Photograph from an automated digital microscope: urine filter membrane, 4× objective.
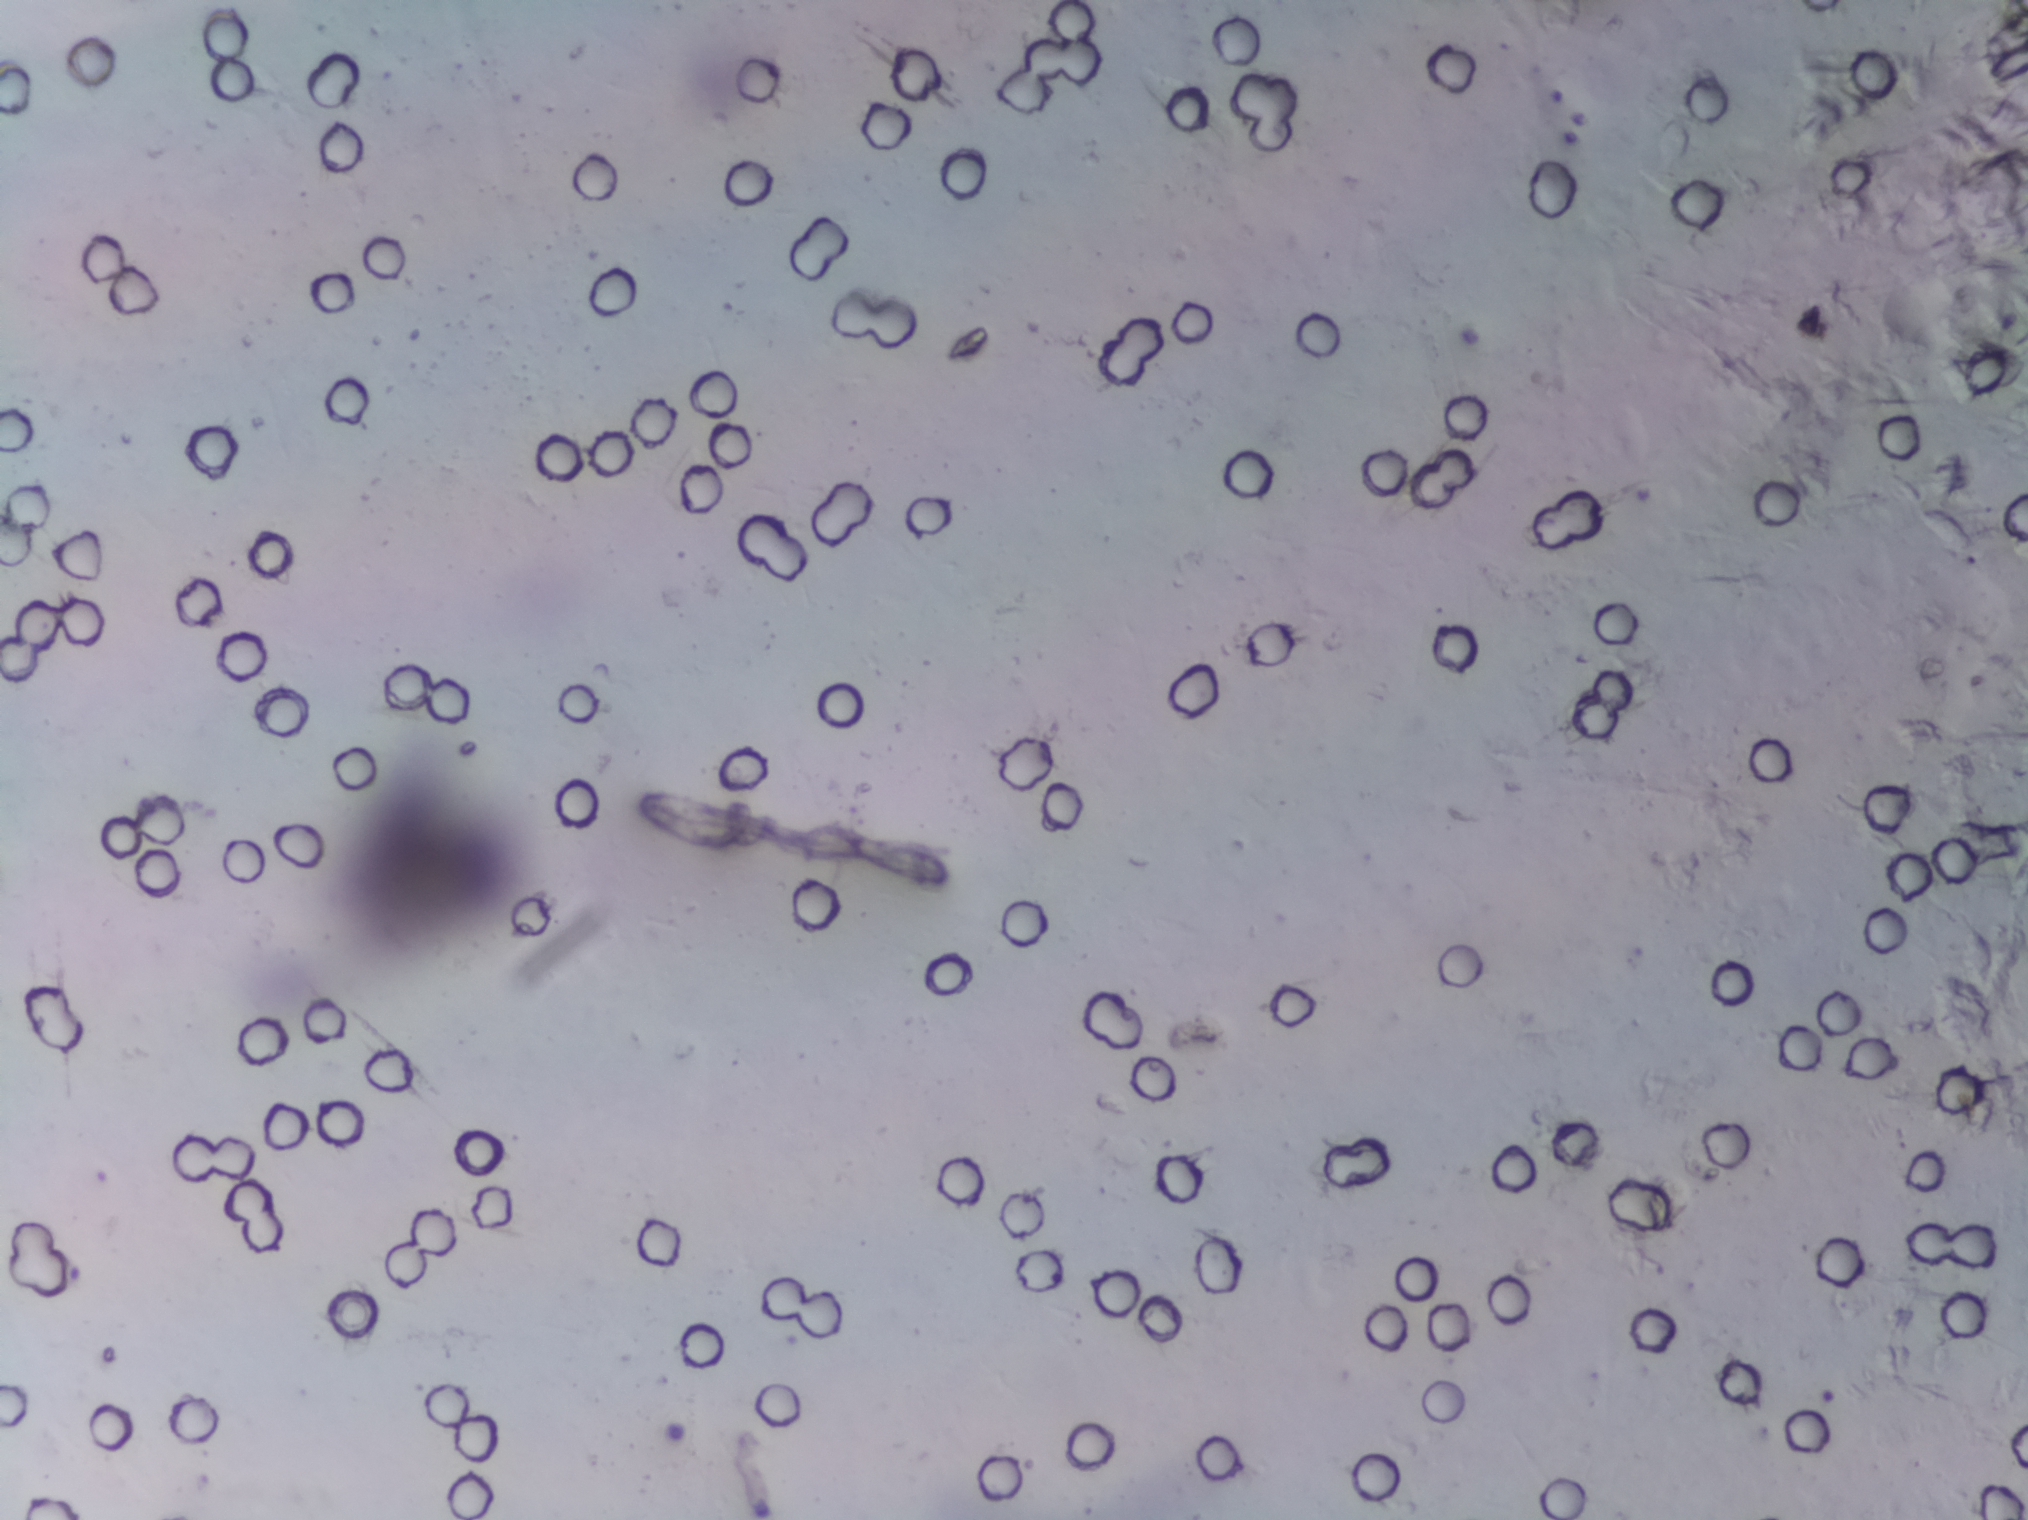
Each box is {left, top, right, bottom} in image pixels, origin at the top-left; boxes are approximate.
No area of this image was outlined as a Schistosoma egg.